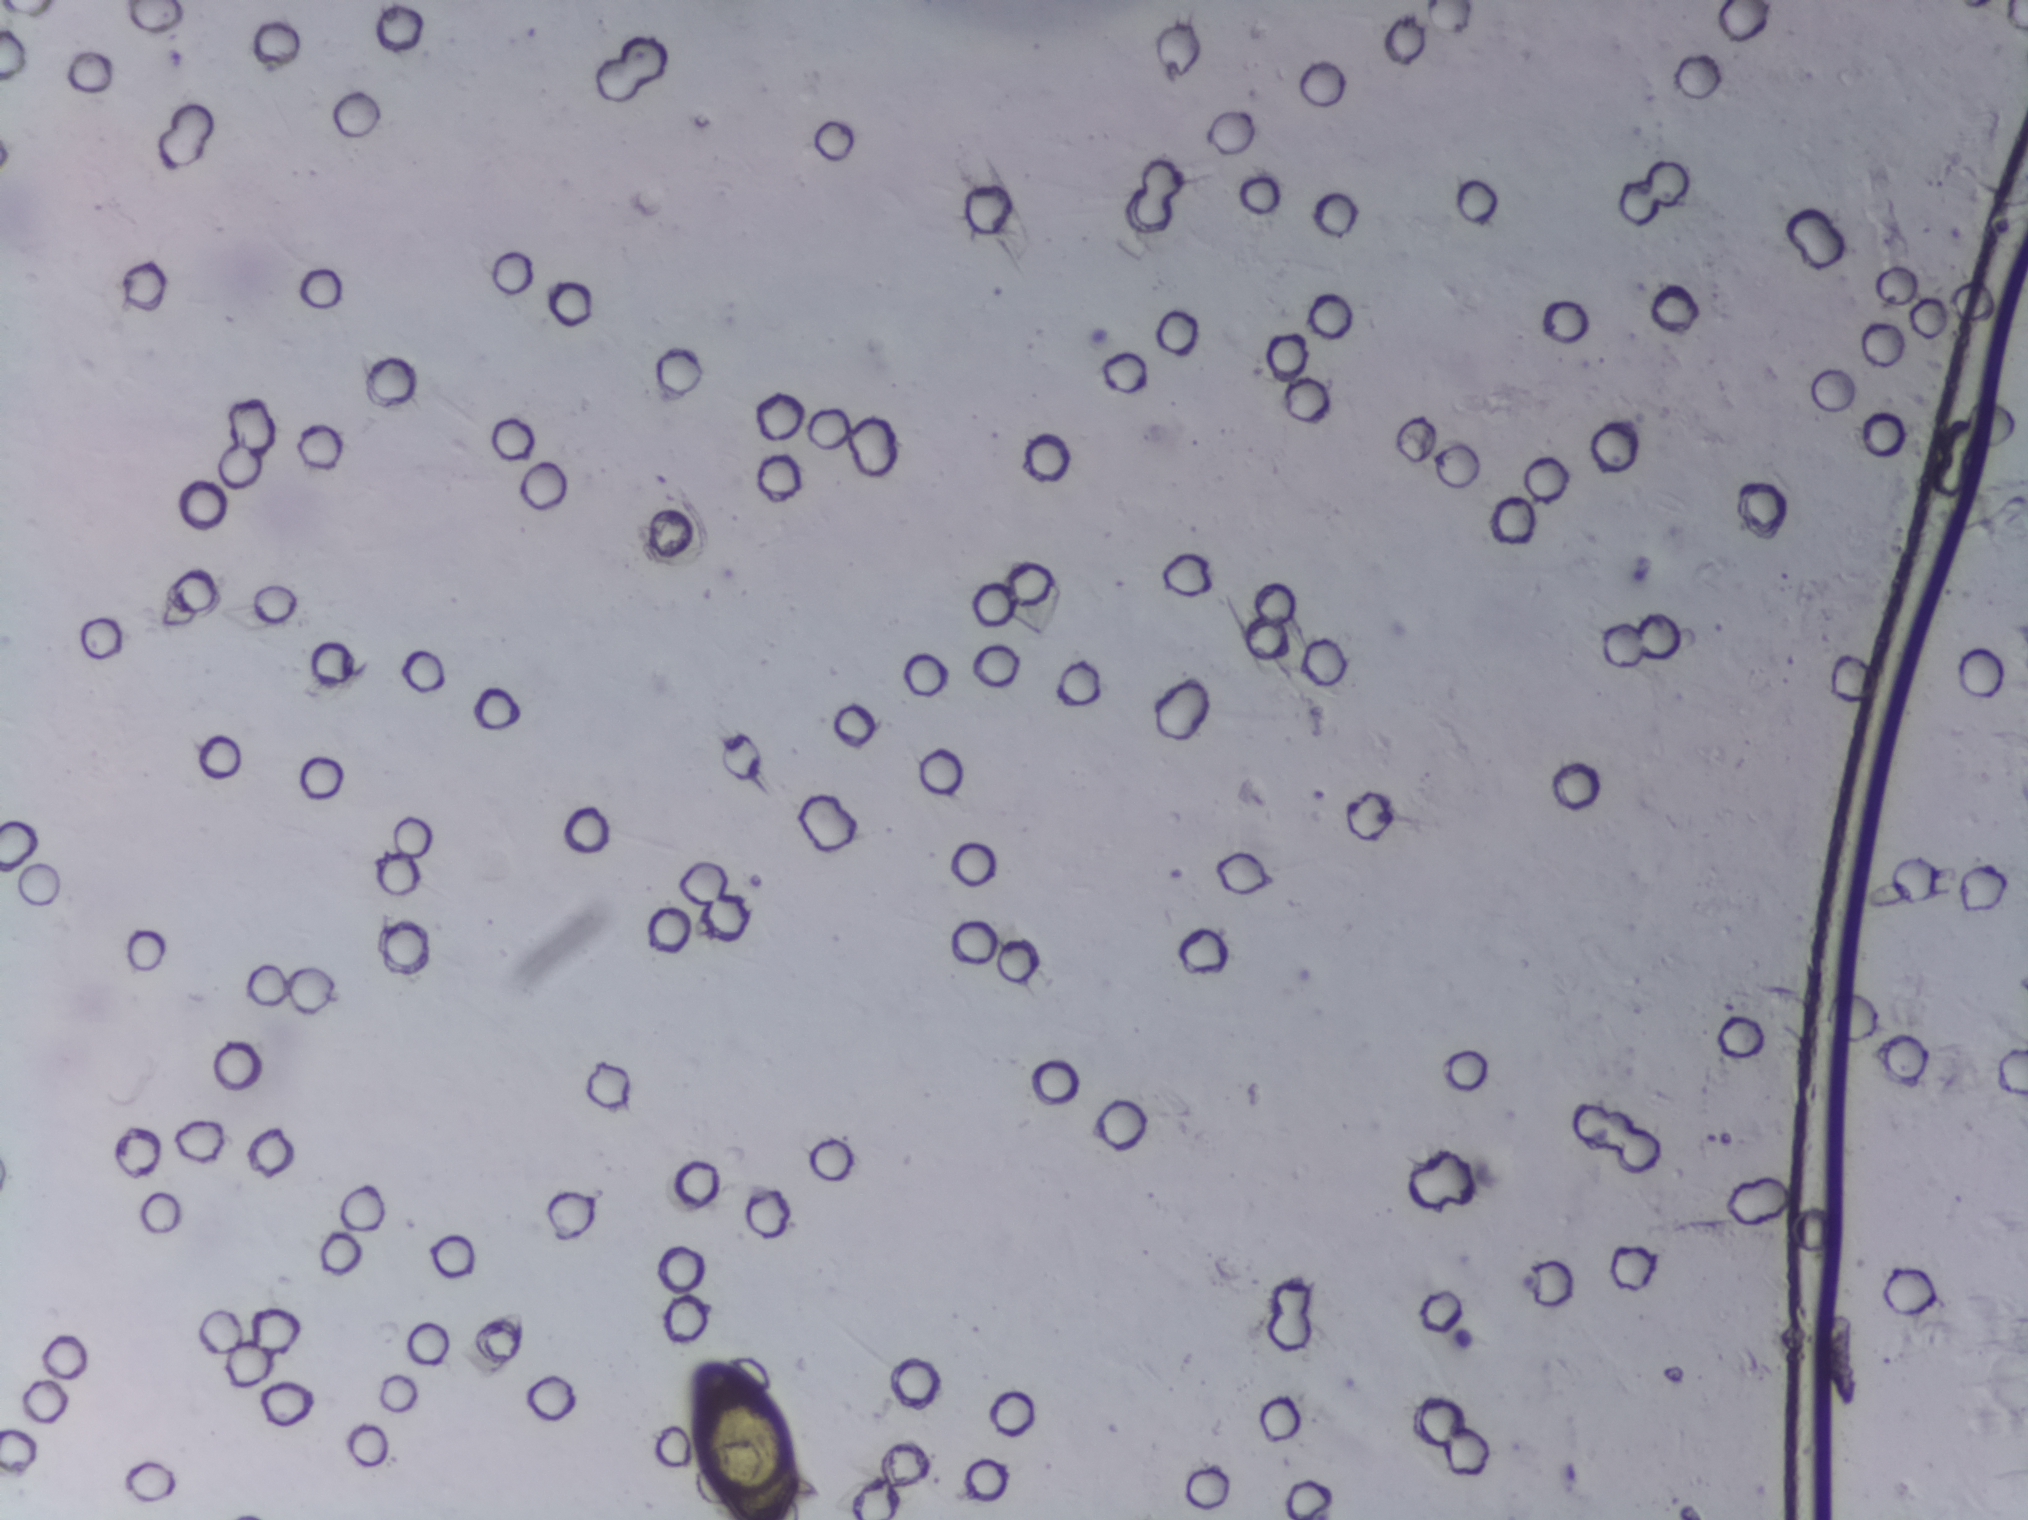
Urine filter membrane photographed through a 4× microscope objective.
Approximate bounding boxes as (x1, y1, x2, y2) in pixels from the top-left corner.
Findings: one area outlined as Schistosoma eggs. Location: (683, 1357, 801, 1519) (reaching the bottom edge of the frame). About 0.5% of the image's pixels are marked (the marked pixels themselves, not the box around them). Eggs that touch can end up inside the same outlined area.